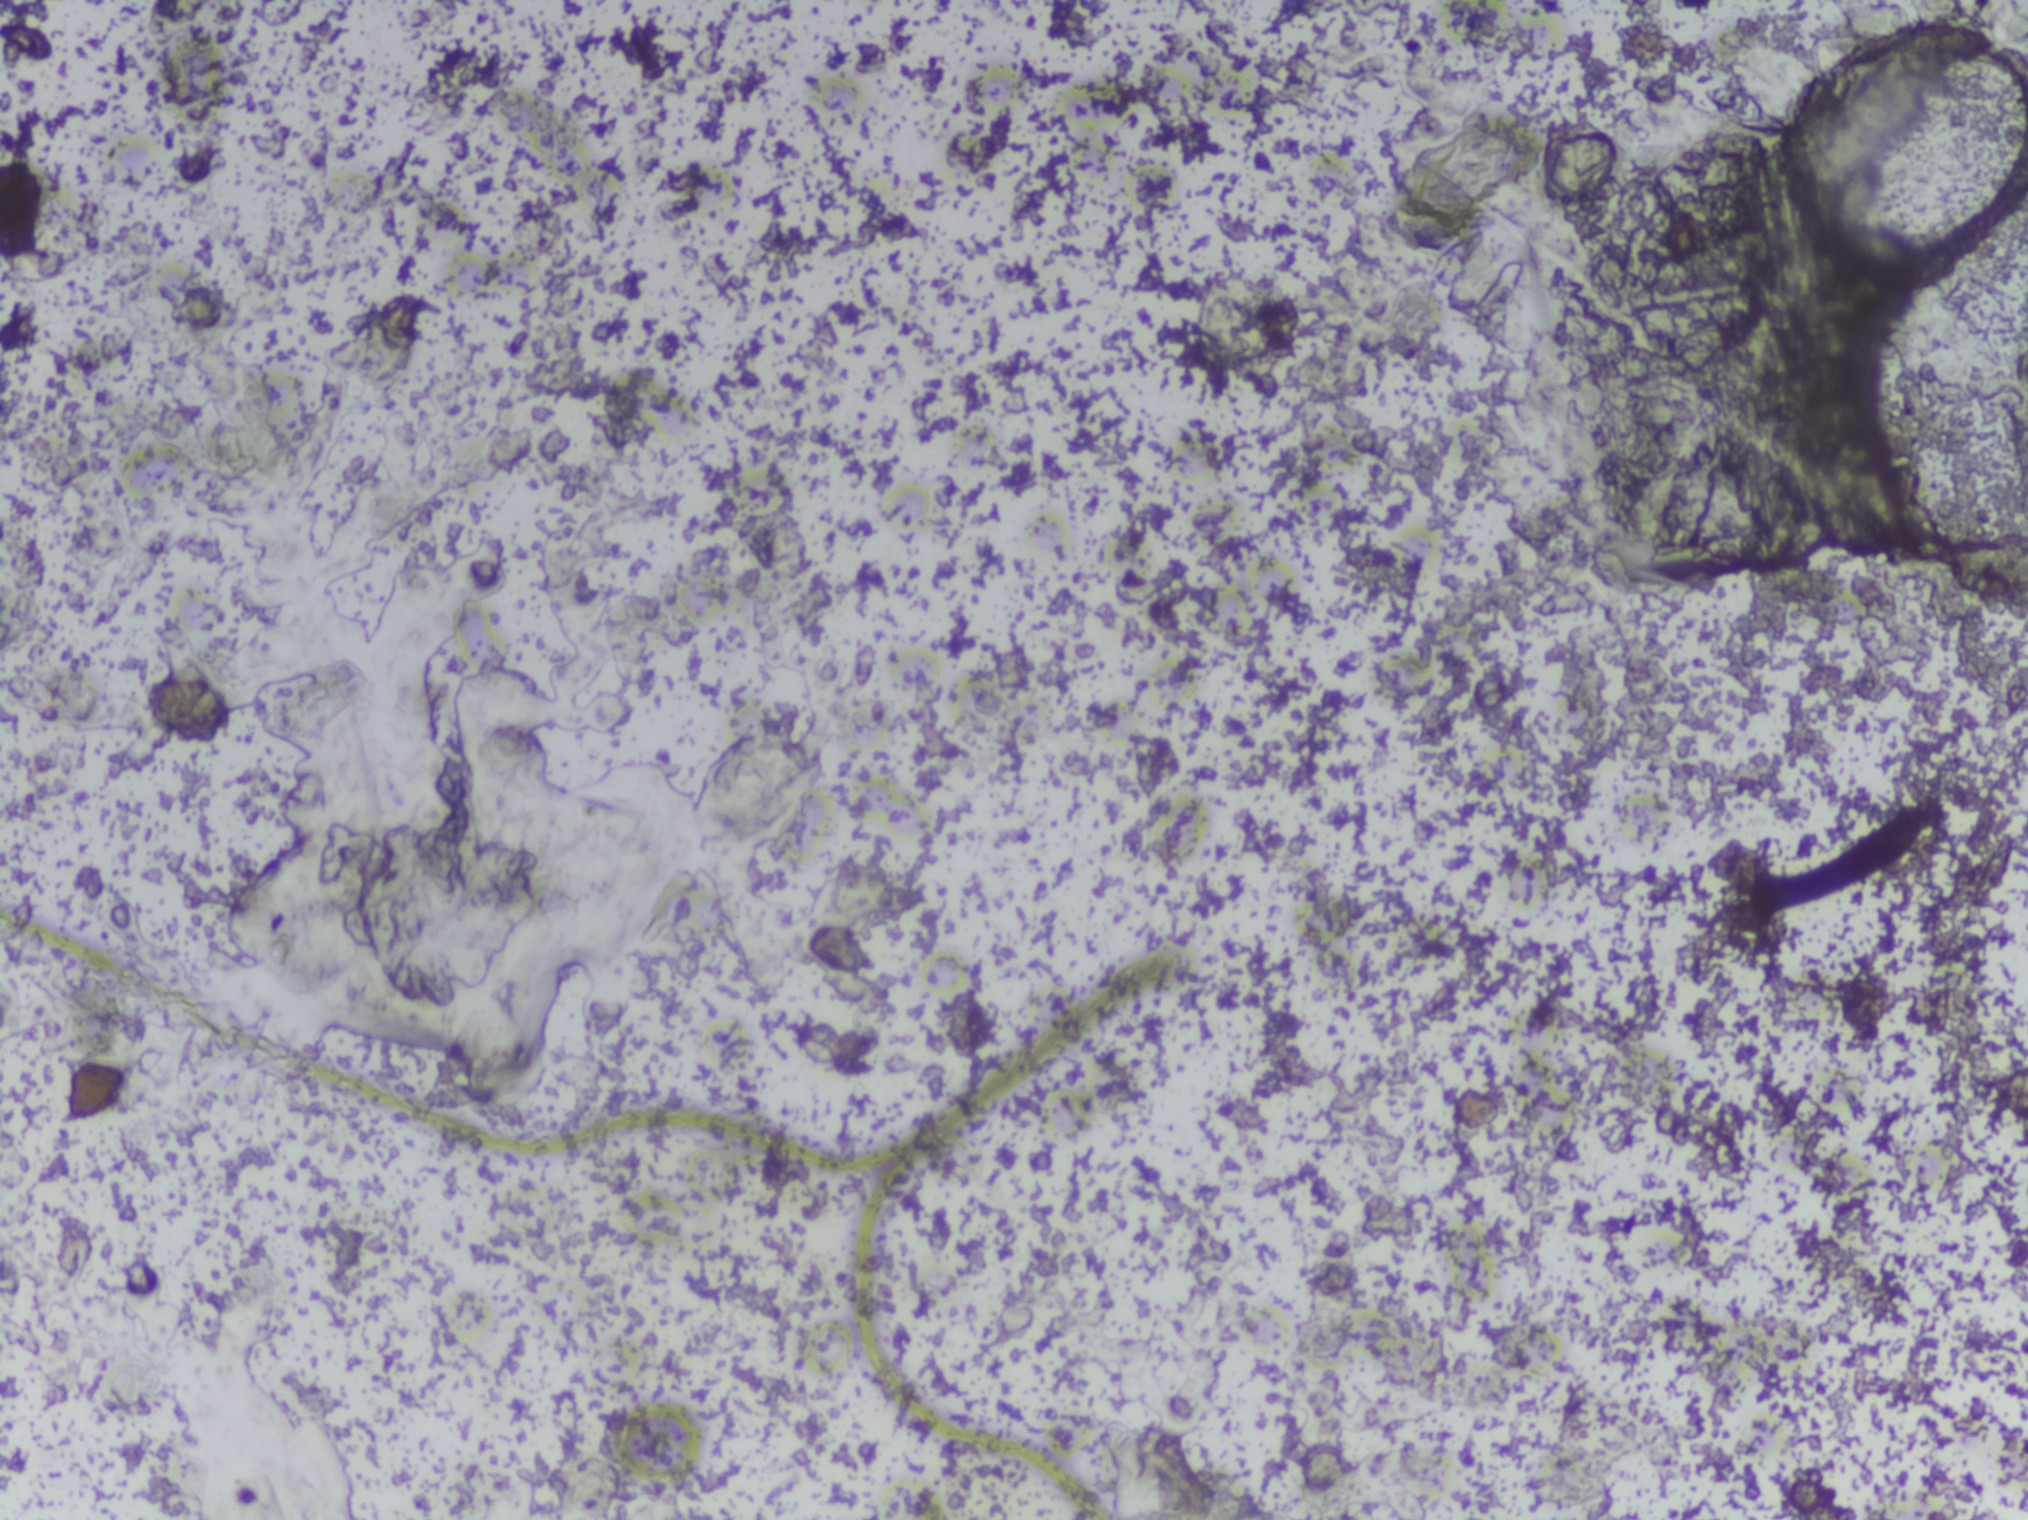
One field of view of a urine filter membrane, 4× objective, 2028 × 1520 pixels.
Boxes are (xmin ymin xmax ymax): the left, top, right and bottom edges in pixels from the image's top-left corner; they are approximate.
The expert annotation outlines no Schistosoma egg in this image.